Urine filter membrane photographed through a 4× microscope objective.
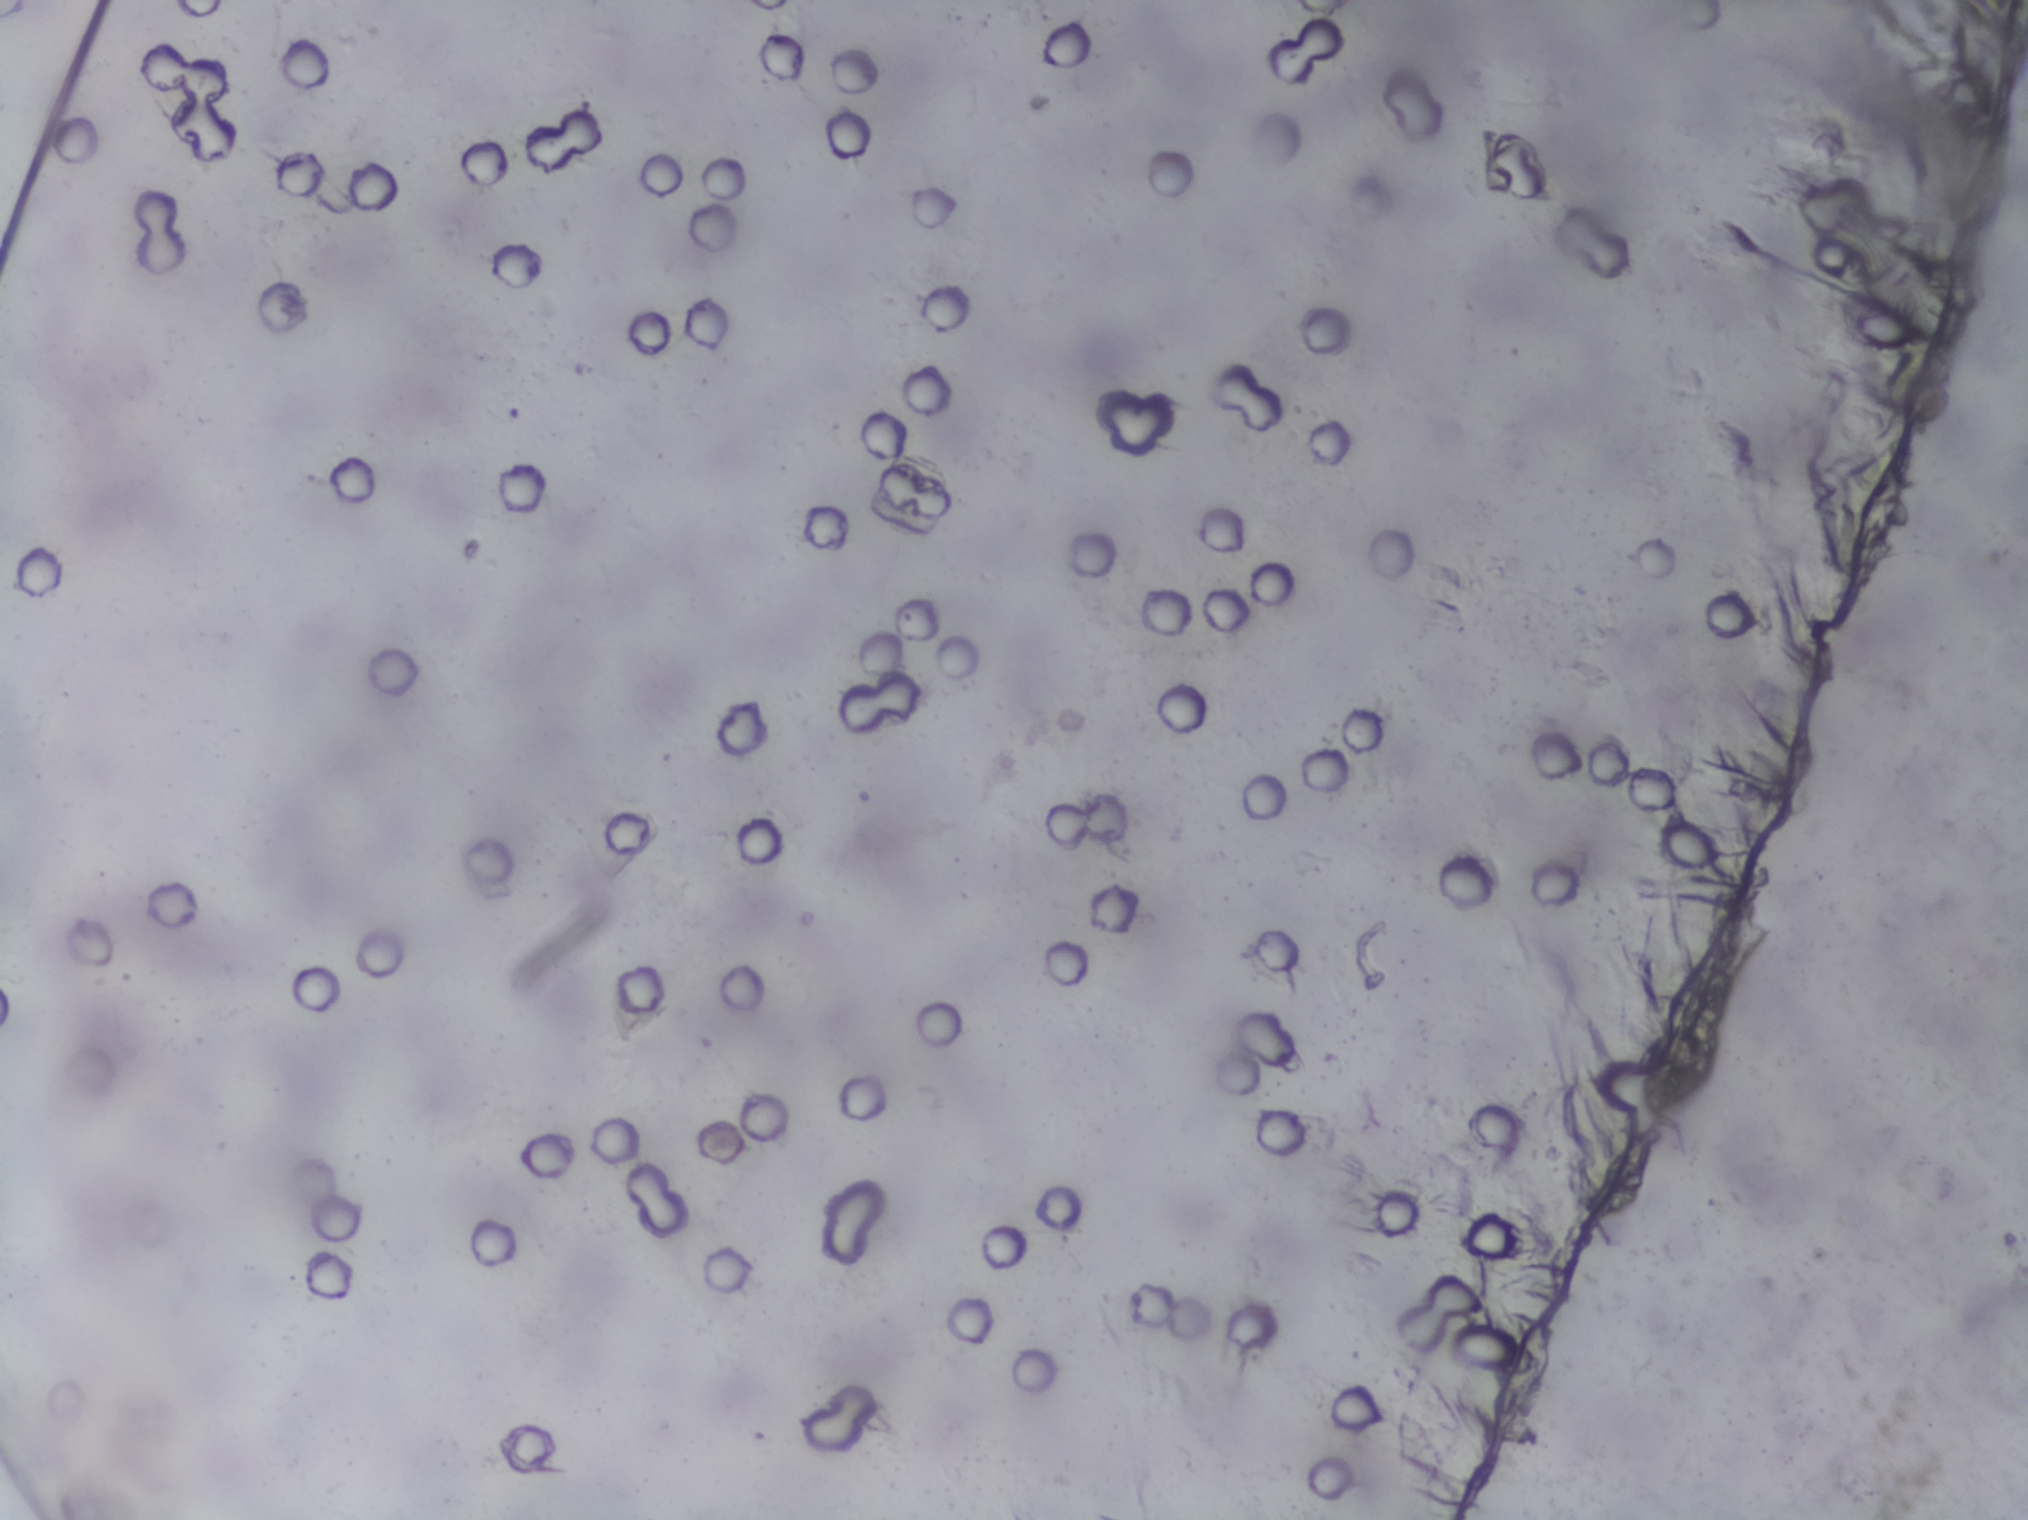
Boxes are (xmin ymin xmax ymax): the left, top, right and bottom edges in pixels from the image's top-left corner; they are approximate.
Schistosoma eggs: none outlined.